Photomicrograph of a urine filtration membrane, 4× objective.
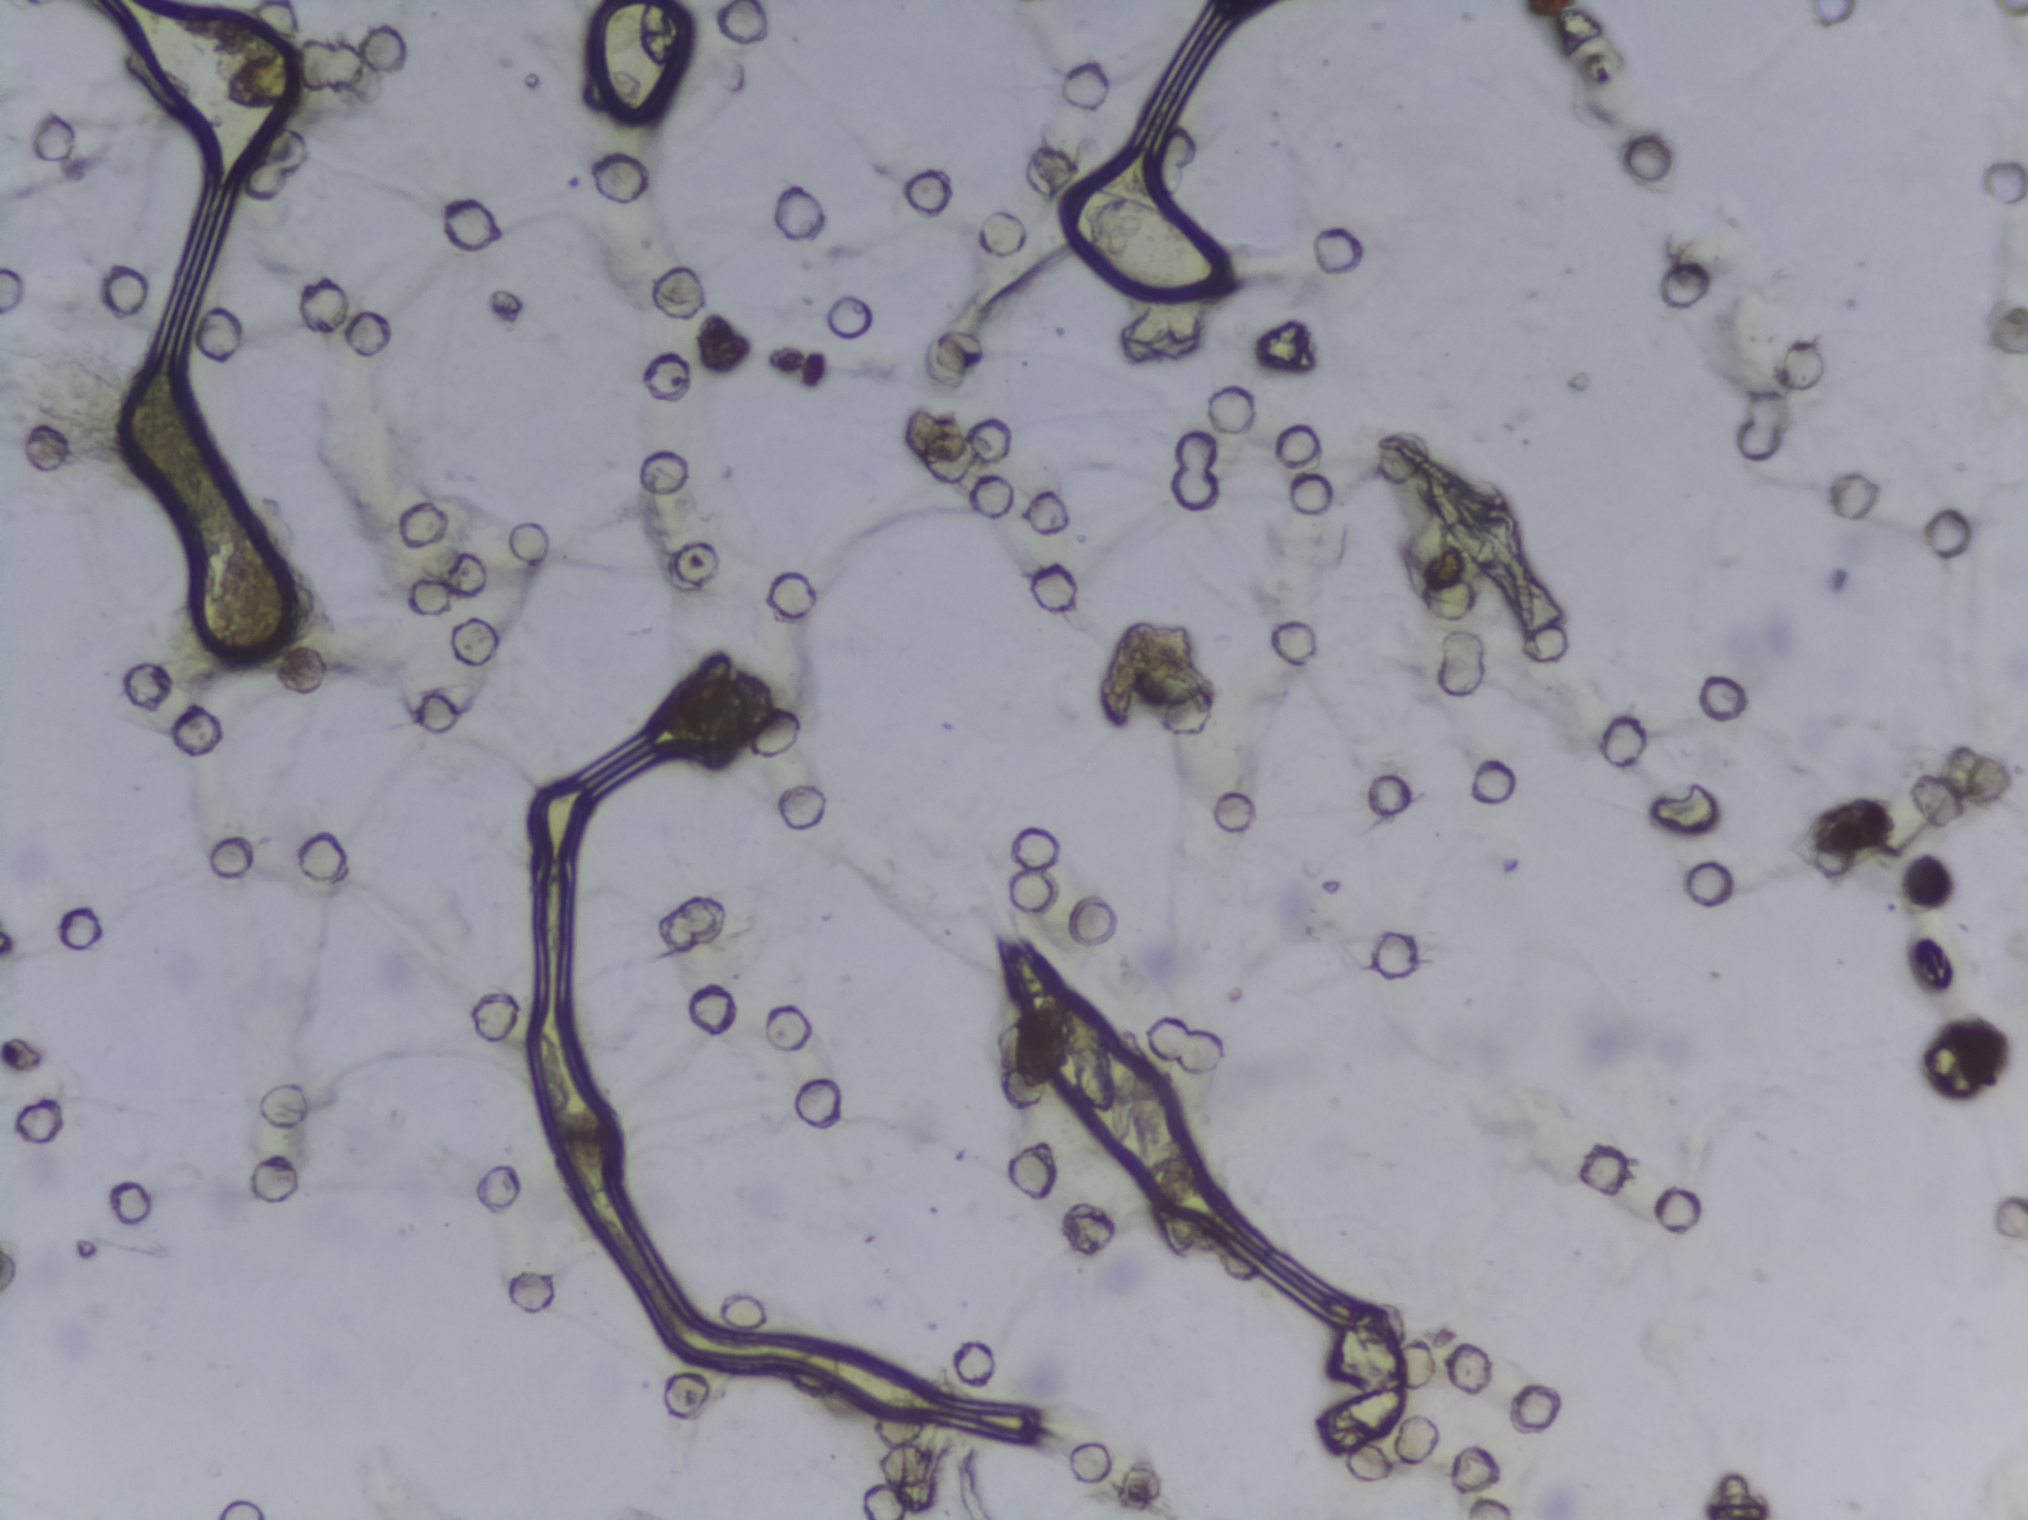
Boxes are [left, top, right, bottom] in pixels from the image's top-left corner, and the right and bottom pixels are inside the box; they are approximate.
{"schistosoma_egg_areas_xyxy_px": [[1054, 183, 1245, 299]]}
Eggs that touch can end up inside the same outlined area. Any one outlined egg may, rarely, be S. mansoni rather than S. haematobium.